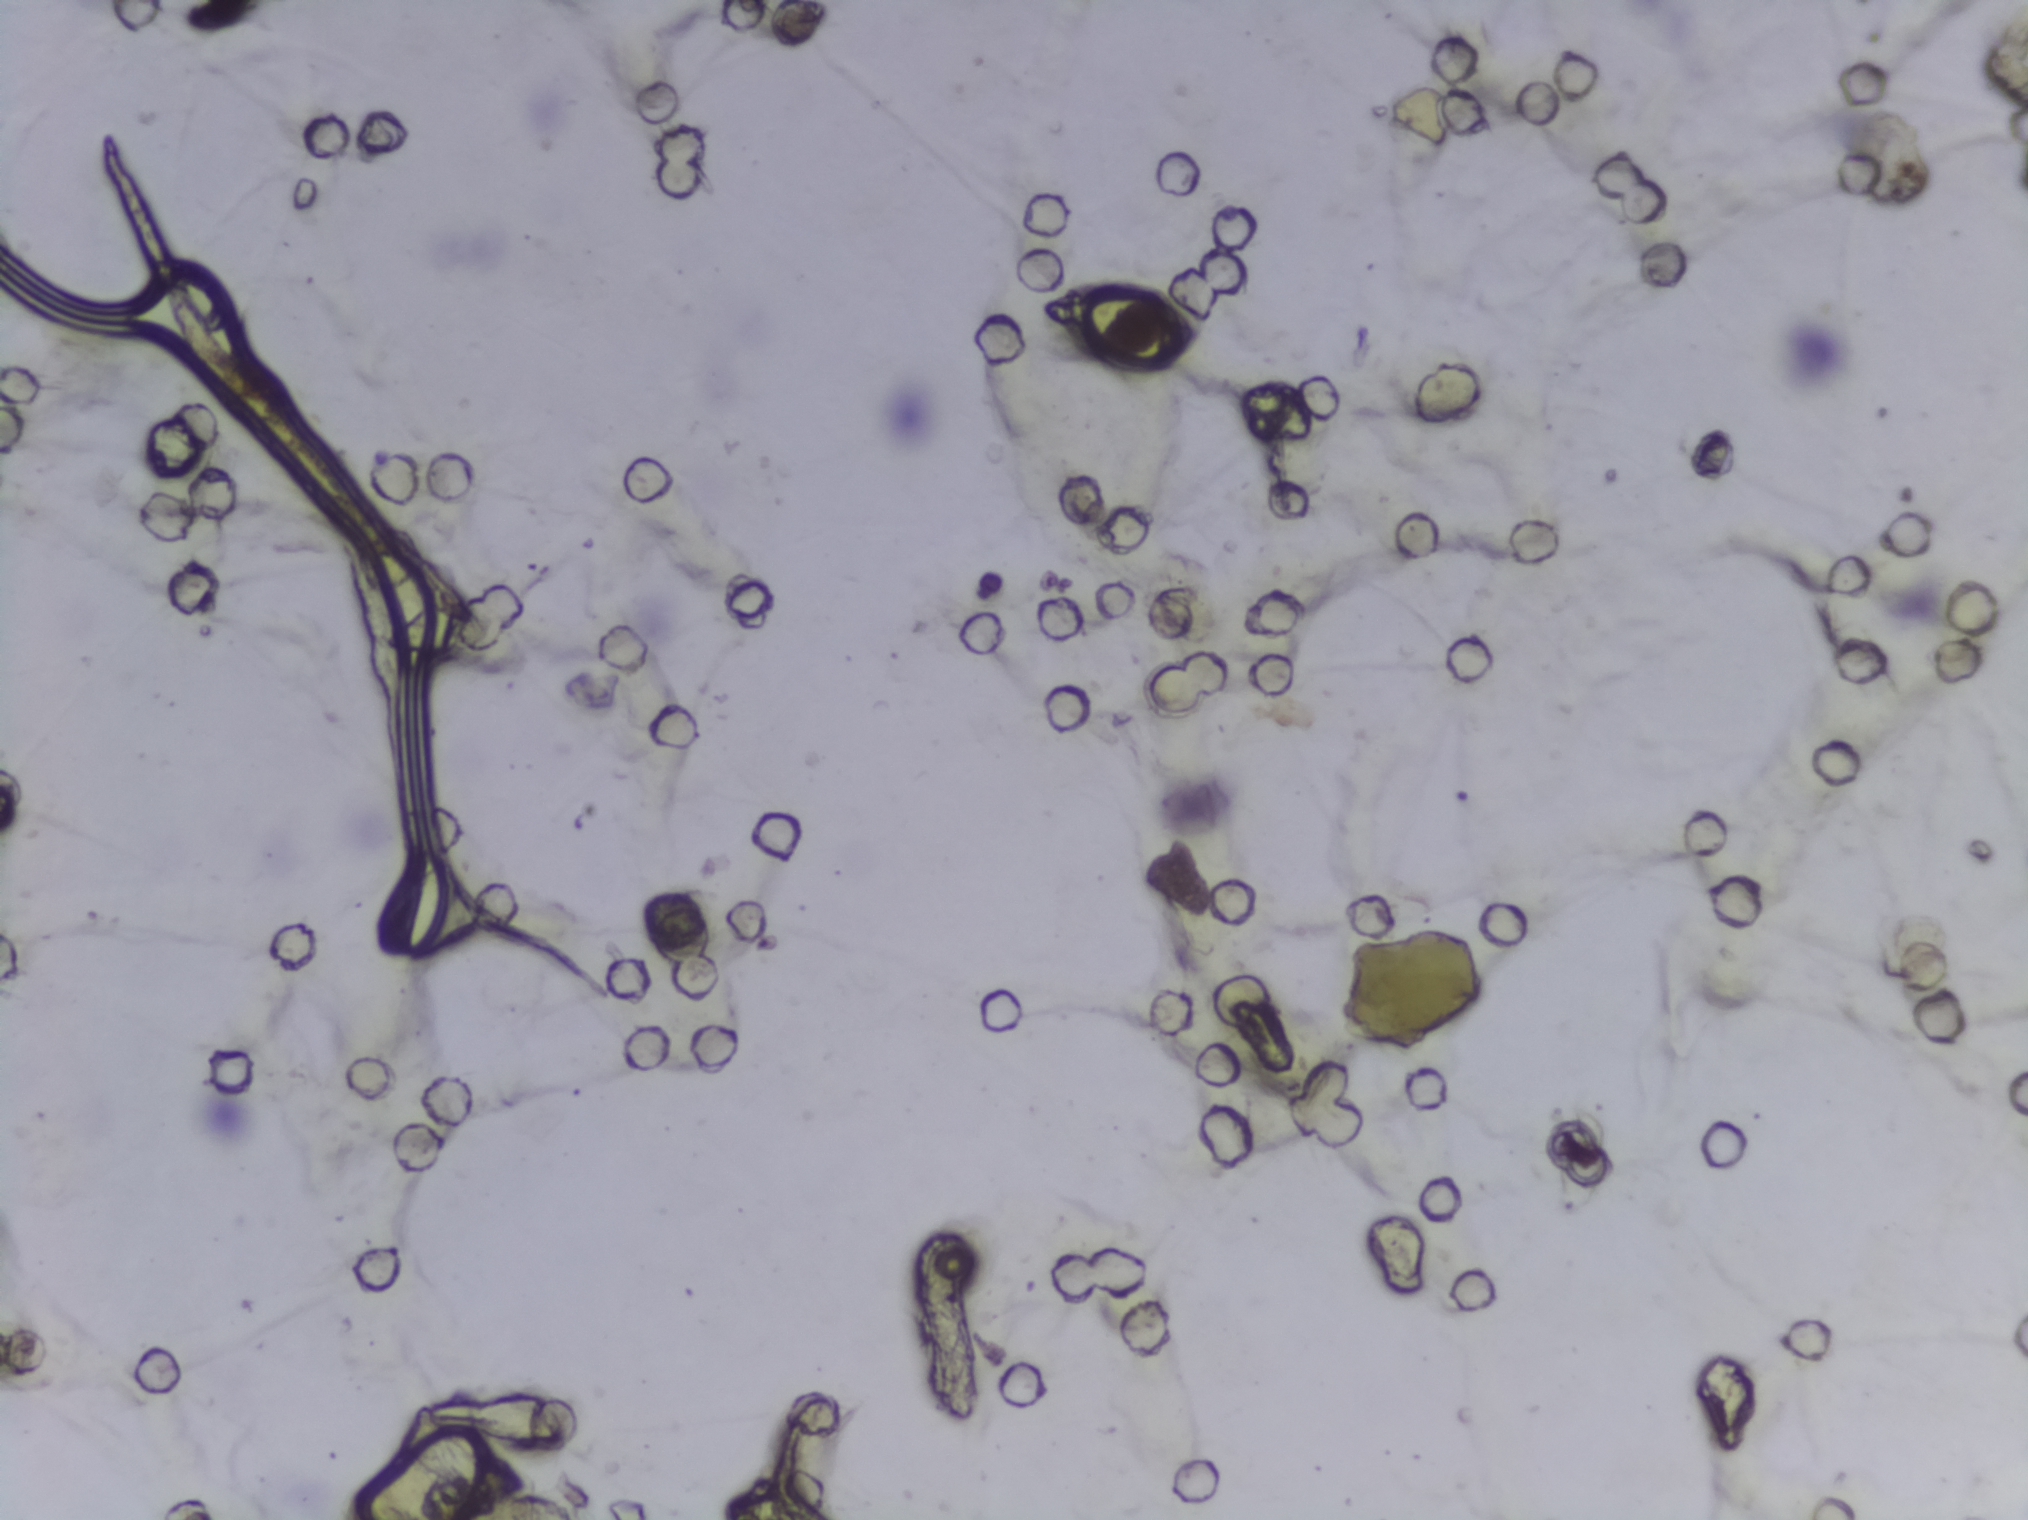
Photograph from an automated digital microscope: urine filter membrane, 4× objective.
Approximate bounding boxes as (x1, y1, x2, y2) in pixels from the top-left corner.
No Schistosoma egg is outlined in this image's expert annotation.